Photograph from an automated digital microscope: urine filter membrane, 4× objective.
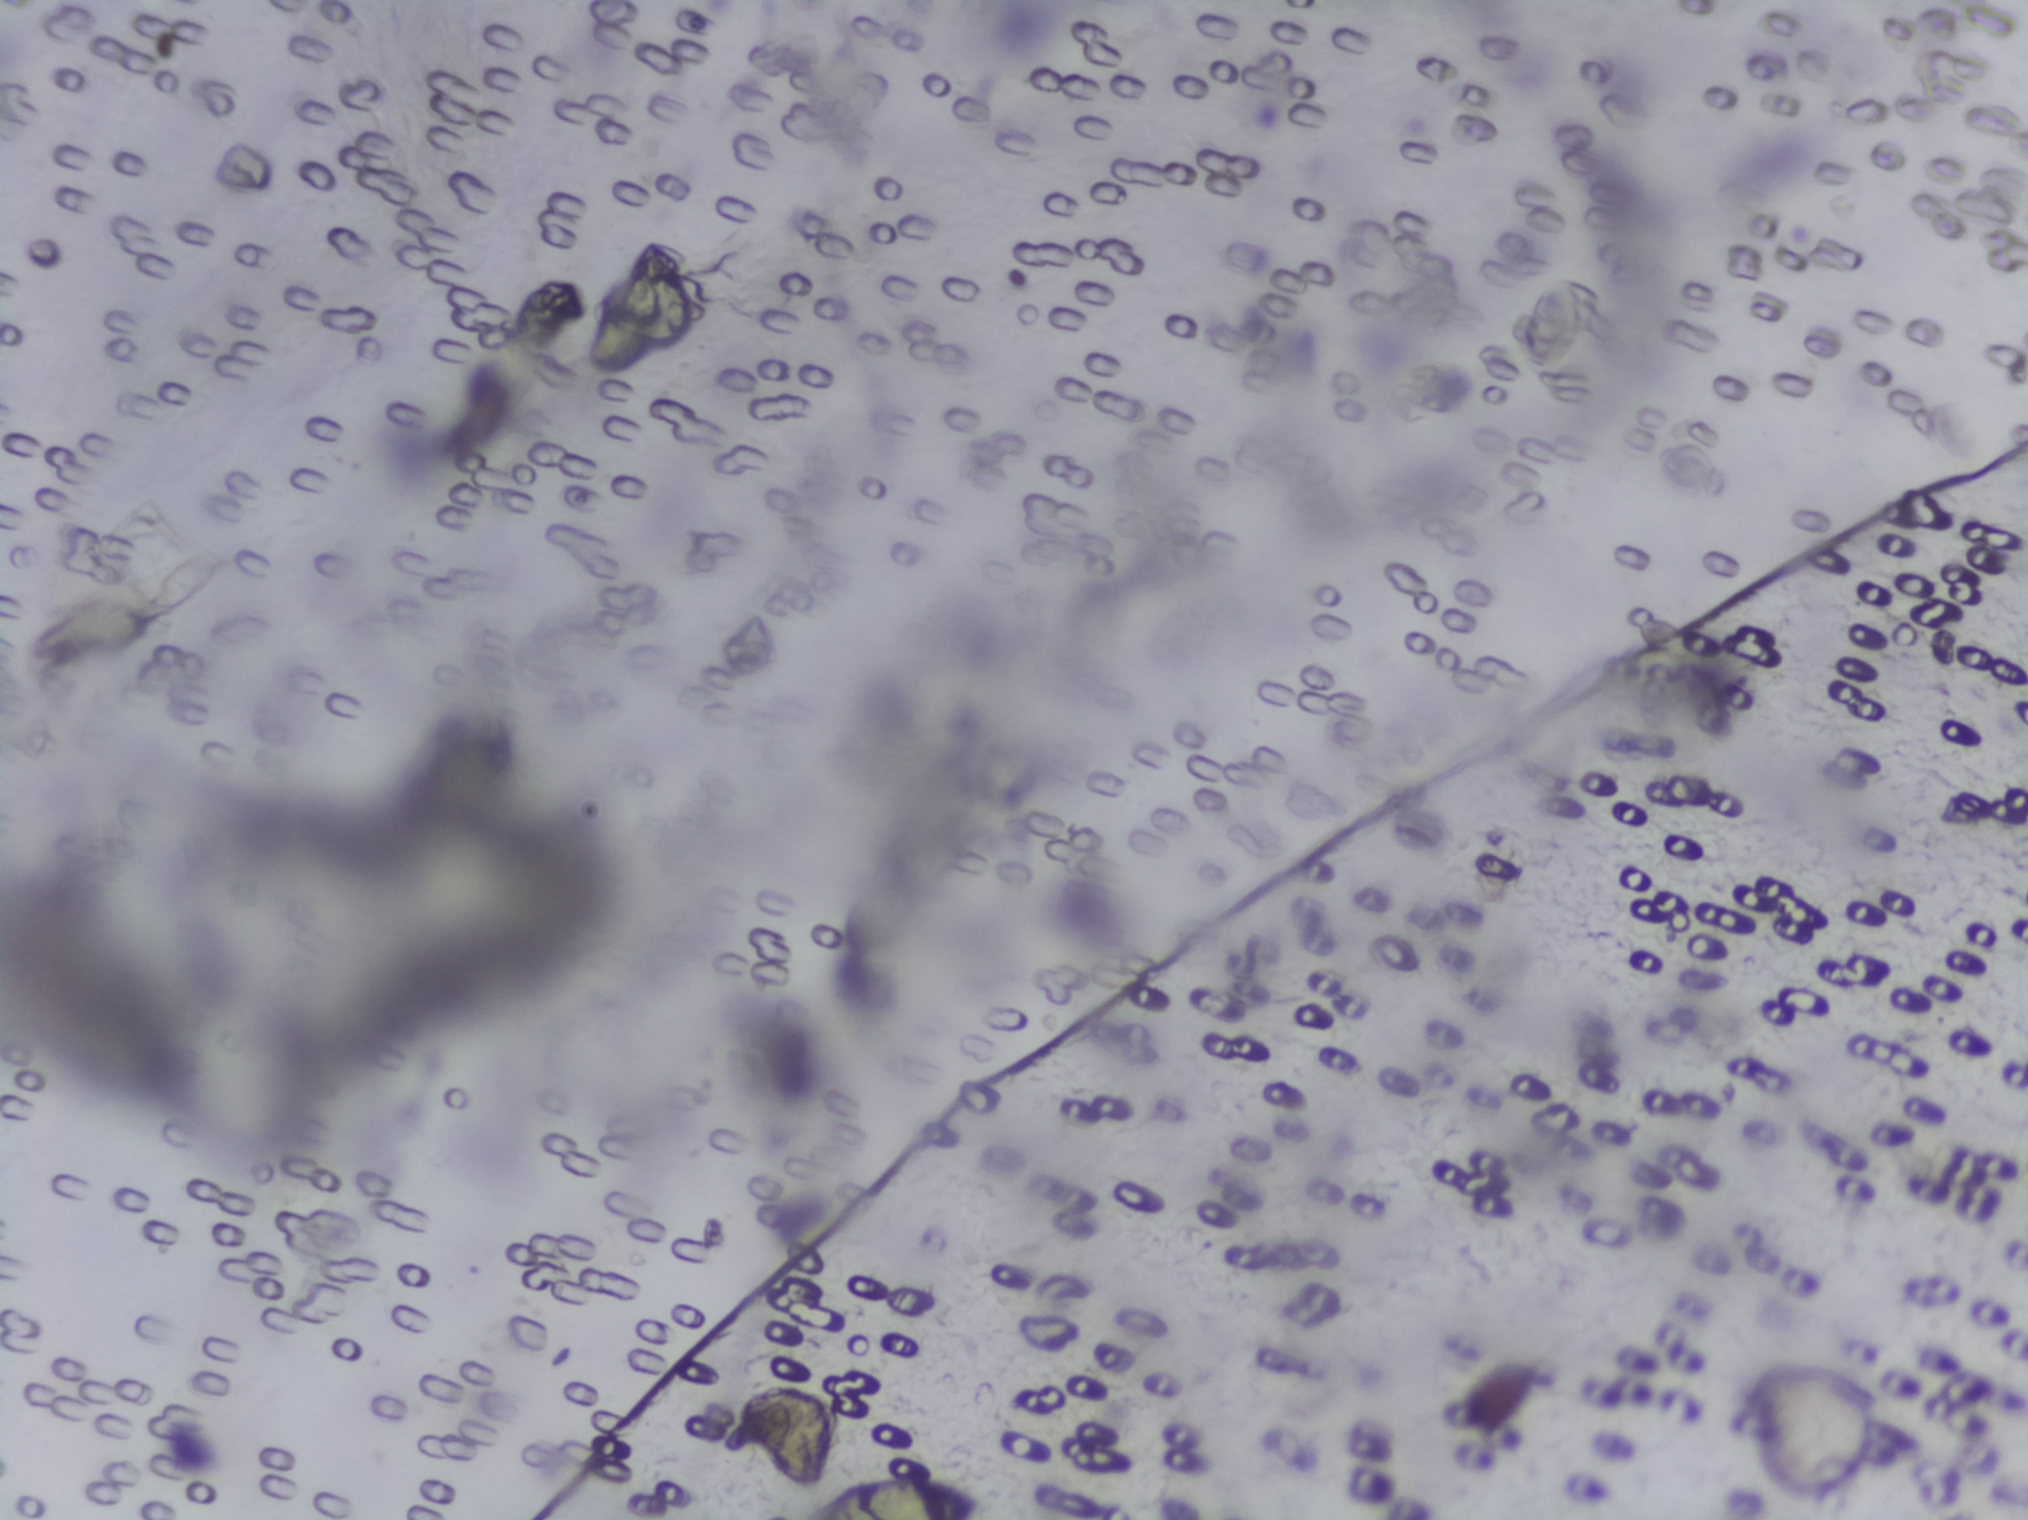
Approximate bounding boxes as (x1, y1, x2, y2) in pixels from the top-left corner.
Schistosoma eggs are outlined in the expert annotation at (800, 1473, 982, 1519) (reaching the bottom edge of the frame). About 0.2% of the image's pixels are marked (the marked pixels themselves, not the box around them). A single outlined area may contain several eggs.